Microscope photograph (4× objective) of a membrane that a urine sample was filtered through.
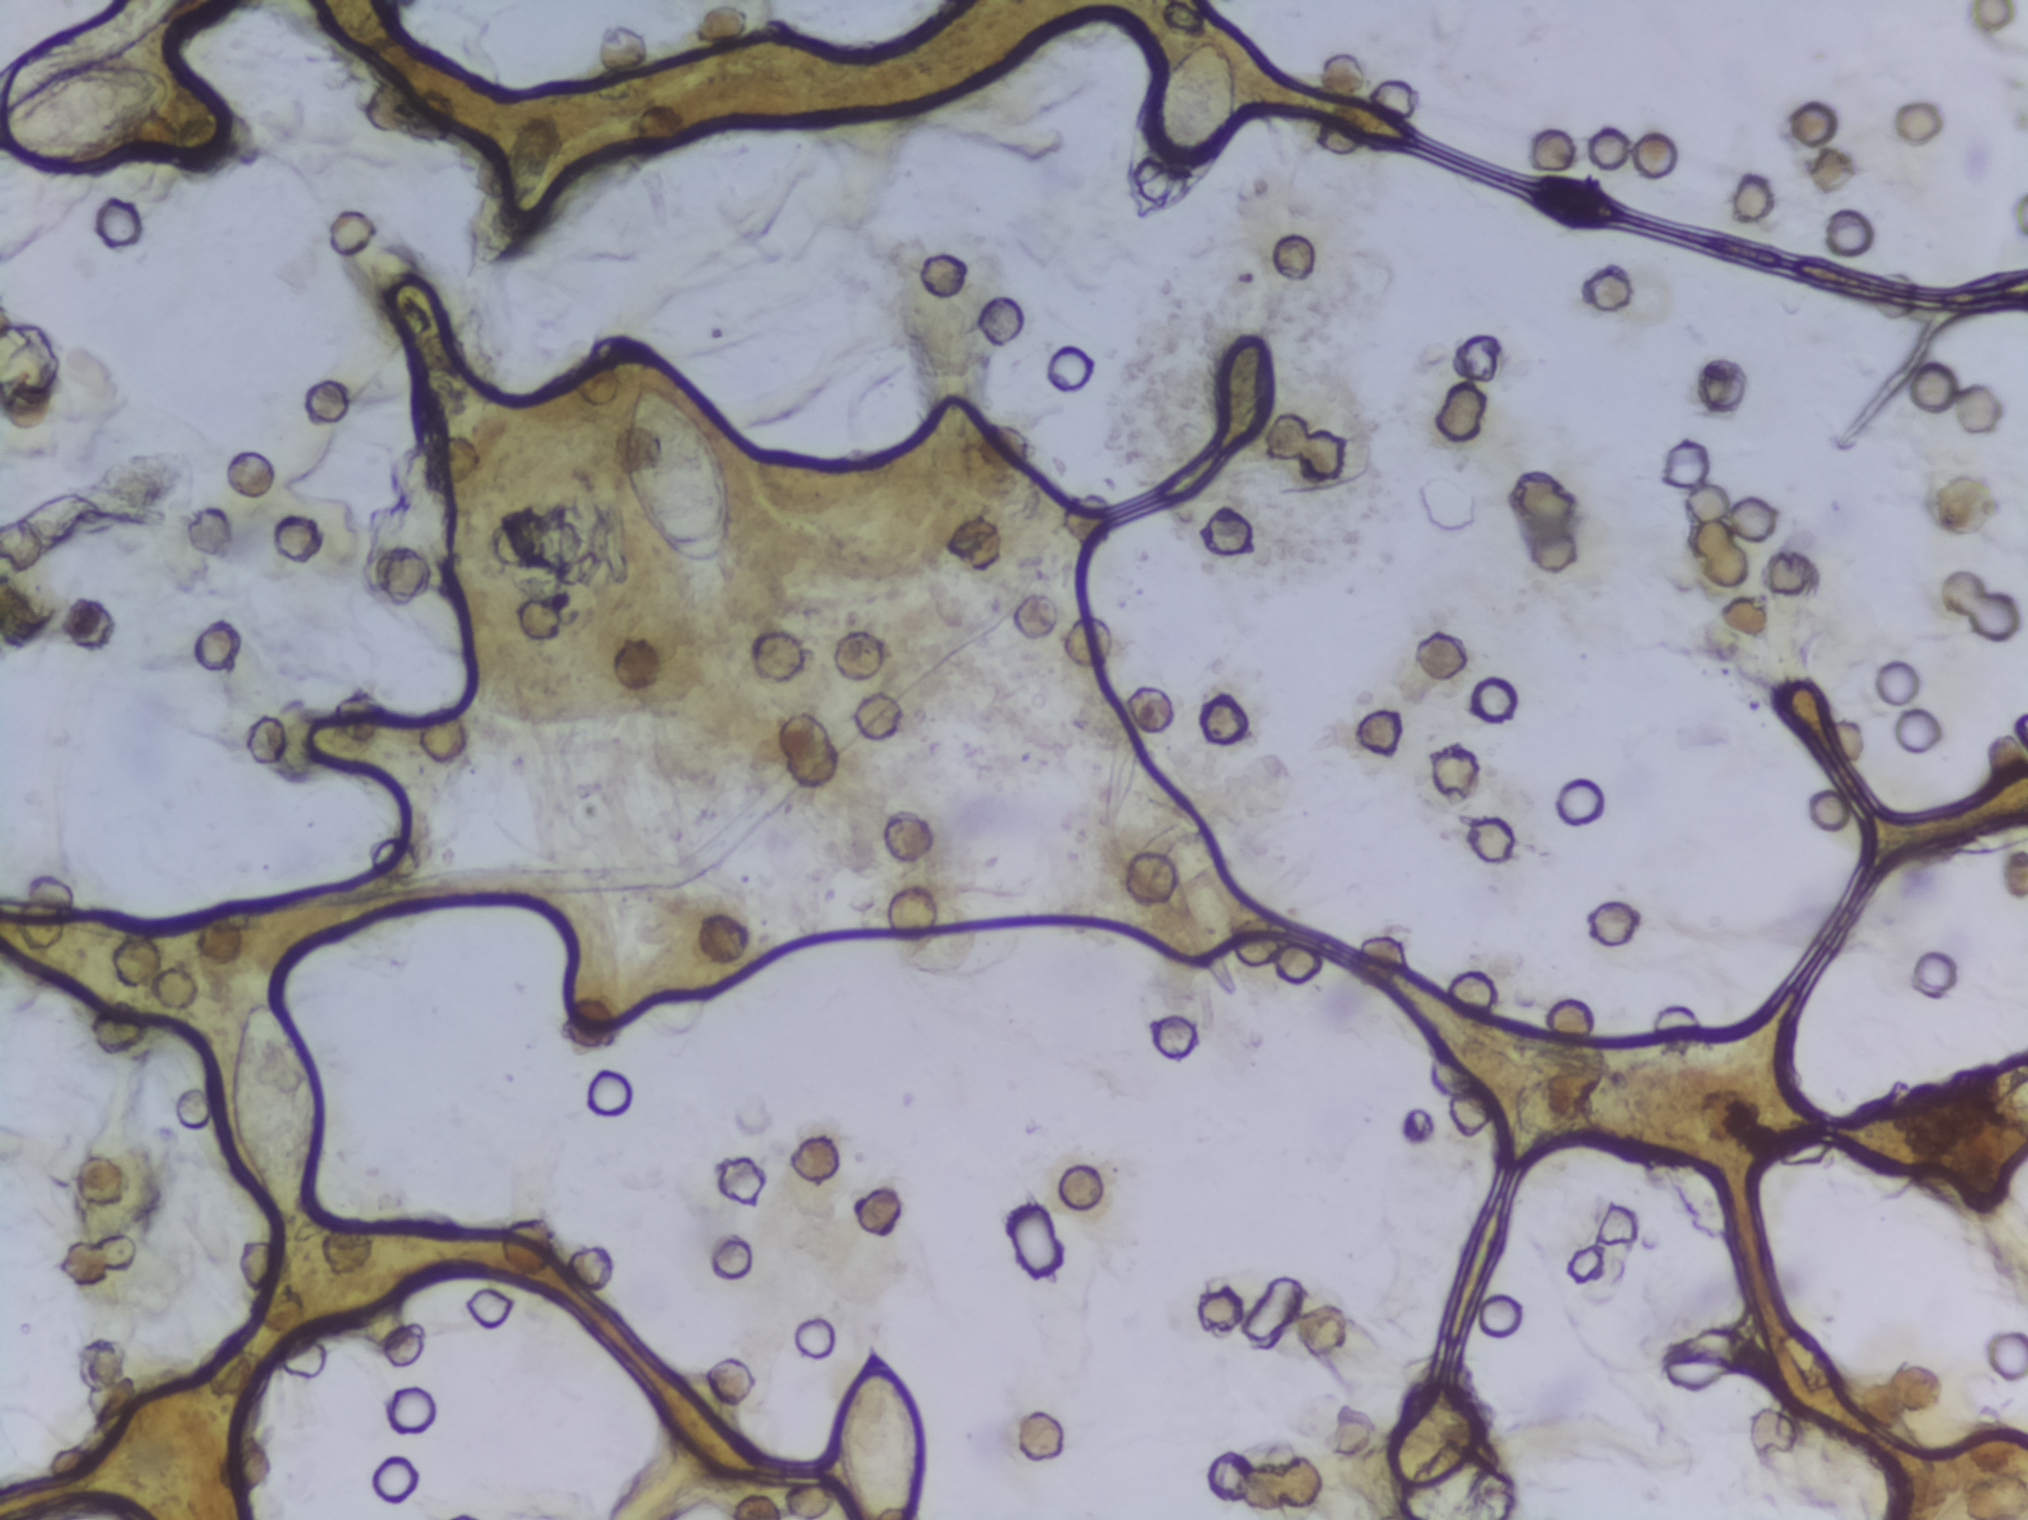
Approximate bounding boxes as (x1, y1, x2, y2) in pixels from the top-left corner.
Schistosoma eggs, outlined areas: (0, 58, 171, 169) (reaching the left edge of the frame); (224, 998, 323, 1229); (623, 375, 732, 569); (837, 1336, 928, 1519) (reaching the bottom edge of the frame); (1119, 34, 1237, 226). Eggs that touch can end up inside the same outlined area.